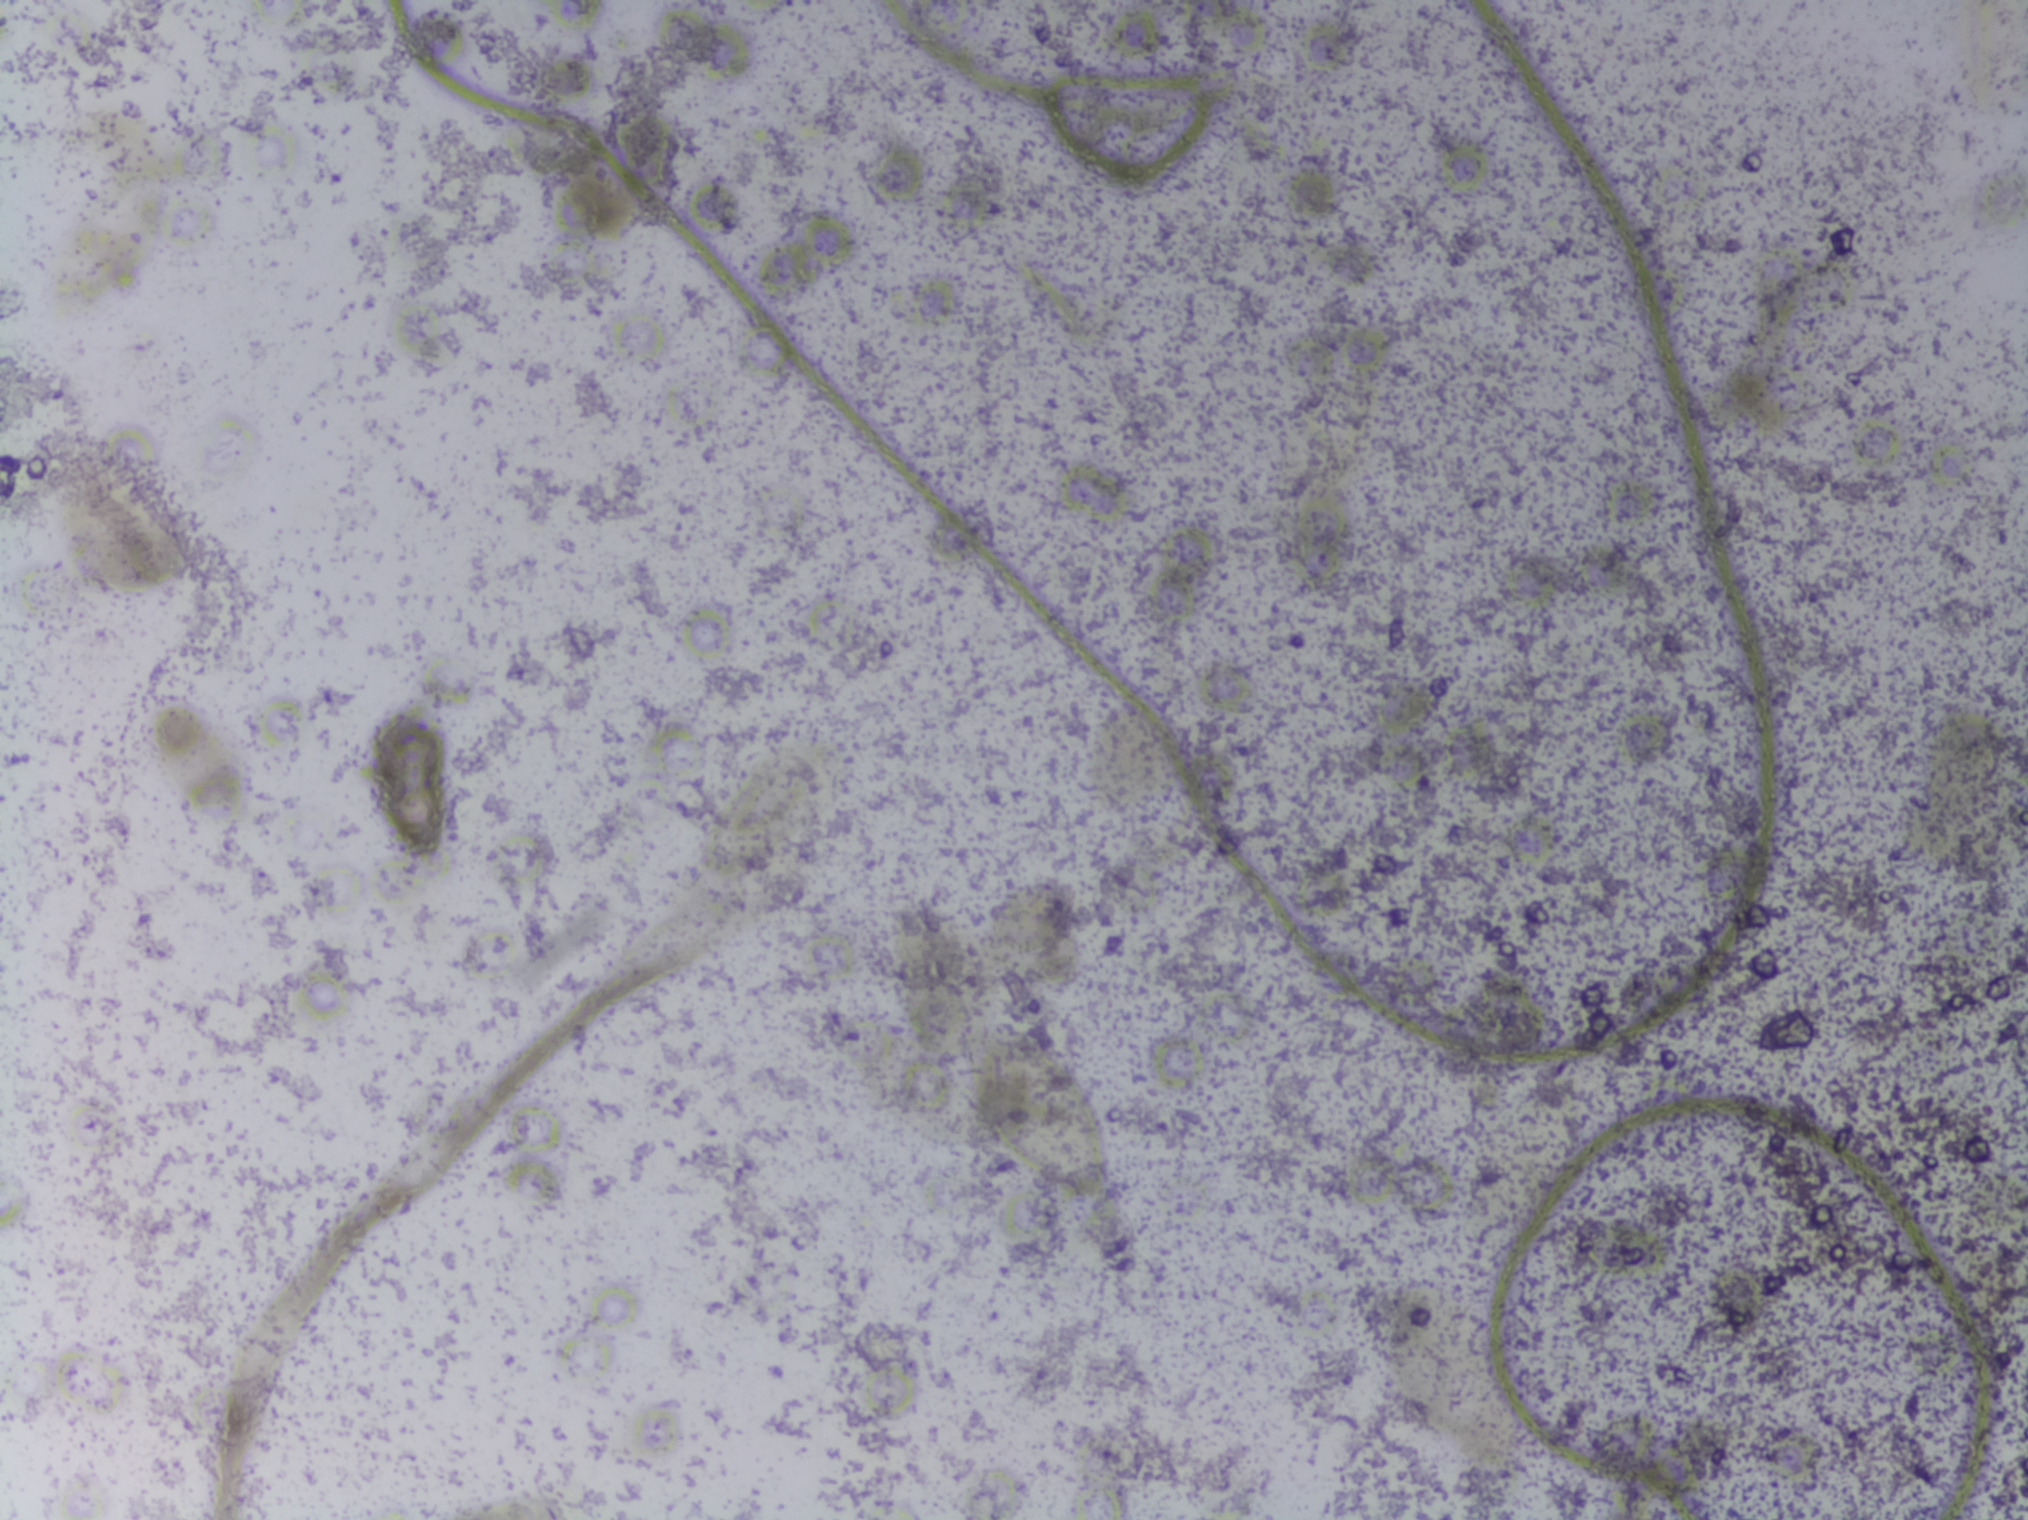
Photograph from an automated digital microscope: urine filter membrane, 4× objective.
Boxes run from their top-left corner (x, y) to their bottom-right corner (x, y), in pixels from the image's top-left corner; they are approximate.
The expert annotation marks no Schistosoma egg in this field of view.